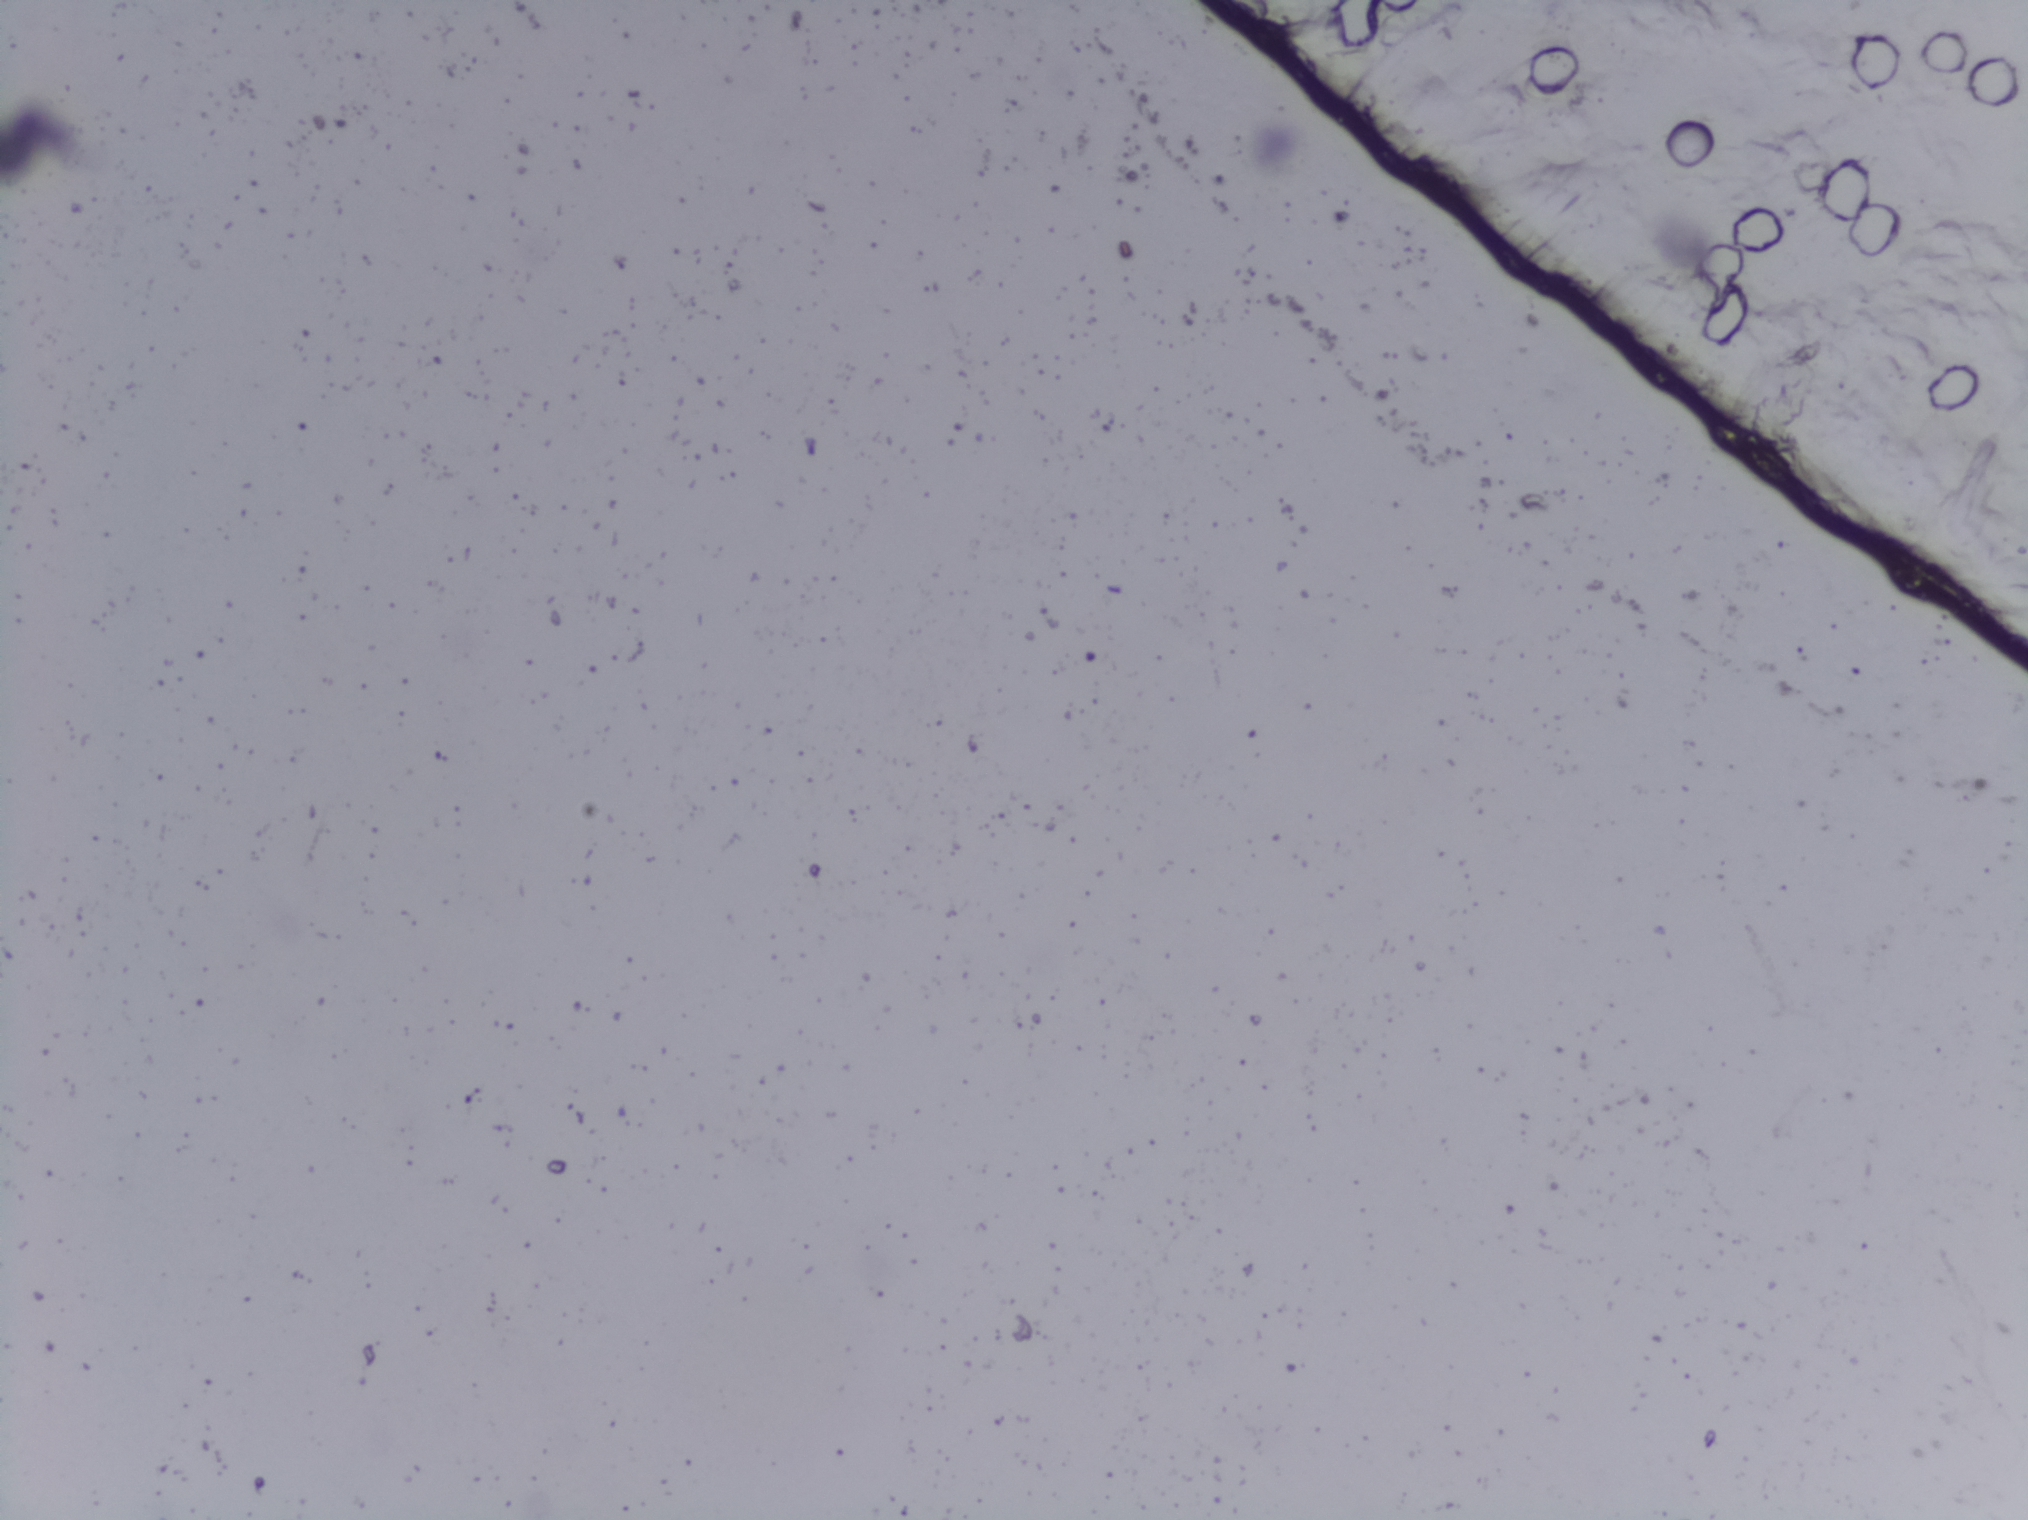
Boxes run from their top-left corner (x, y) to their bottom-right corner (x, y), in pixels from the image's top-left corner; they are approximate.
Schistosoma eggs: none outlined.
Urine filtration membrane under a 4× objective, photographed by an automated digital microscope.